Photomicrograph of a urine filtration membrane, 4× objective.
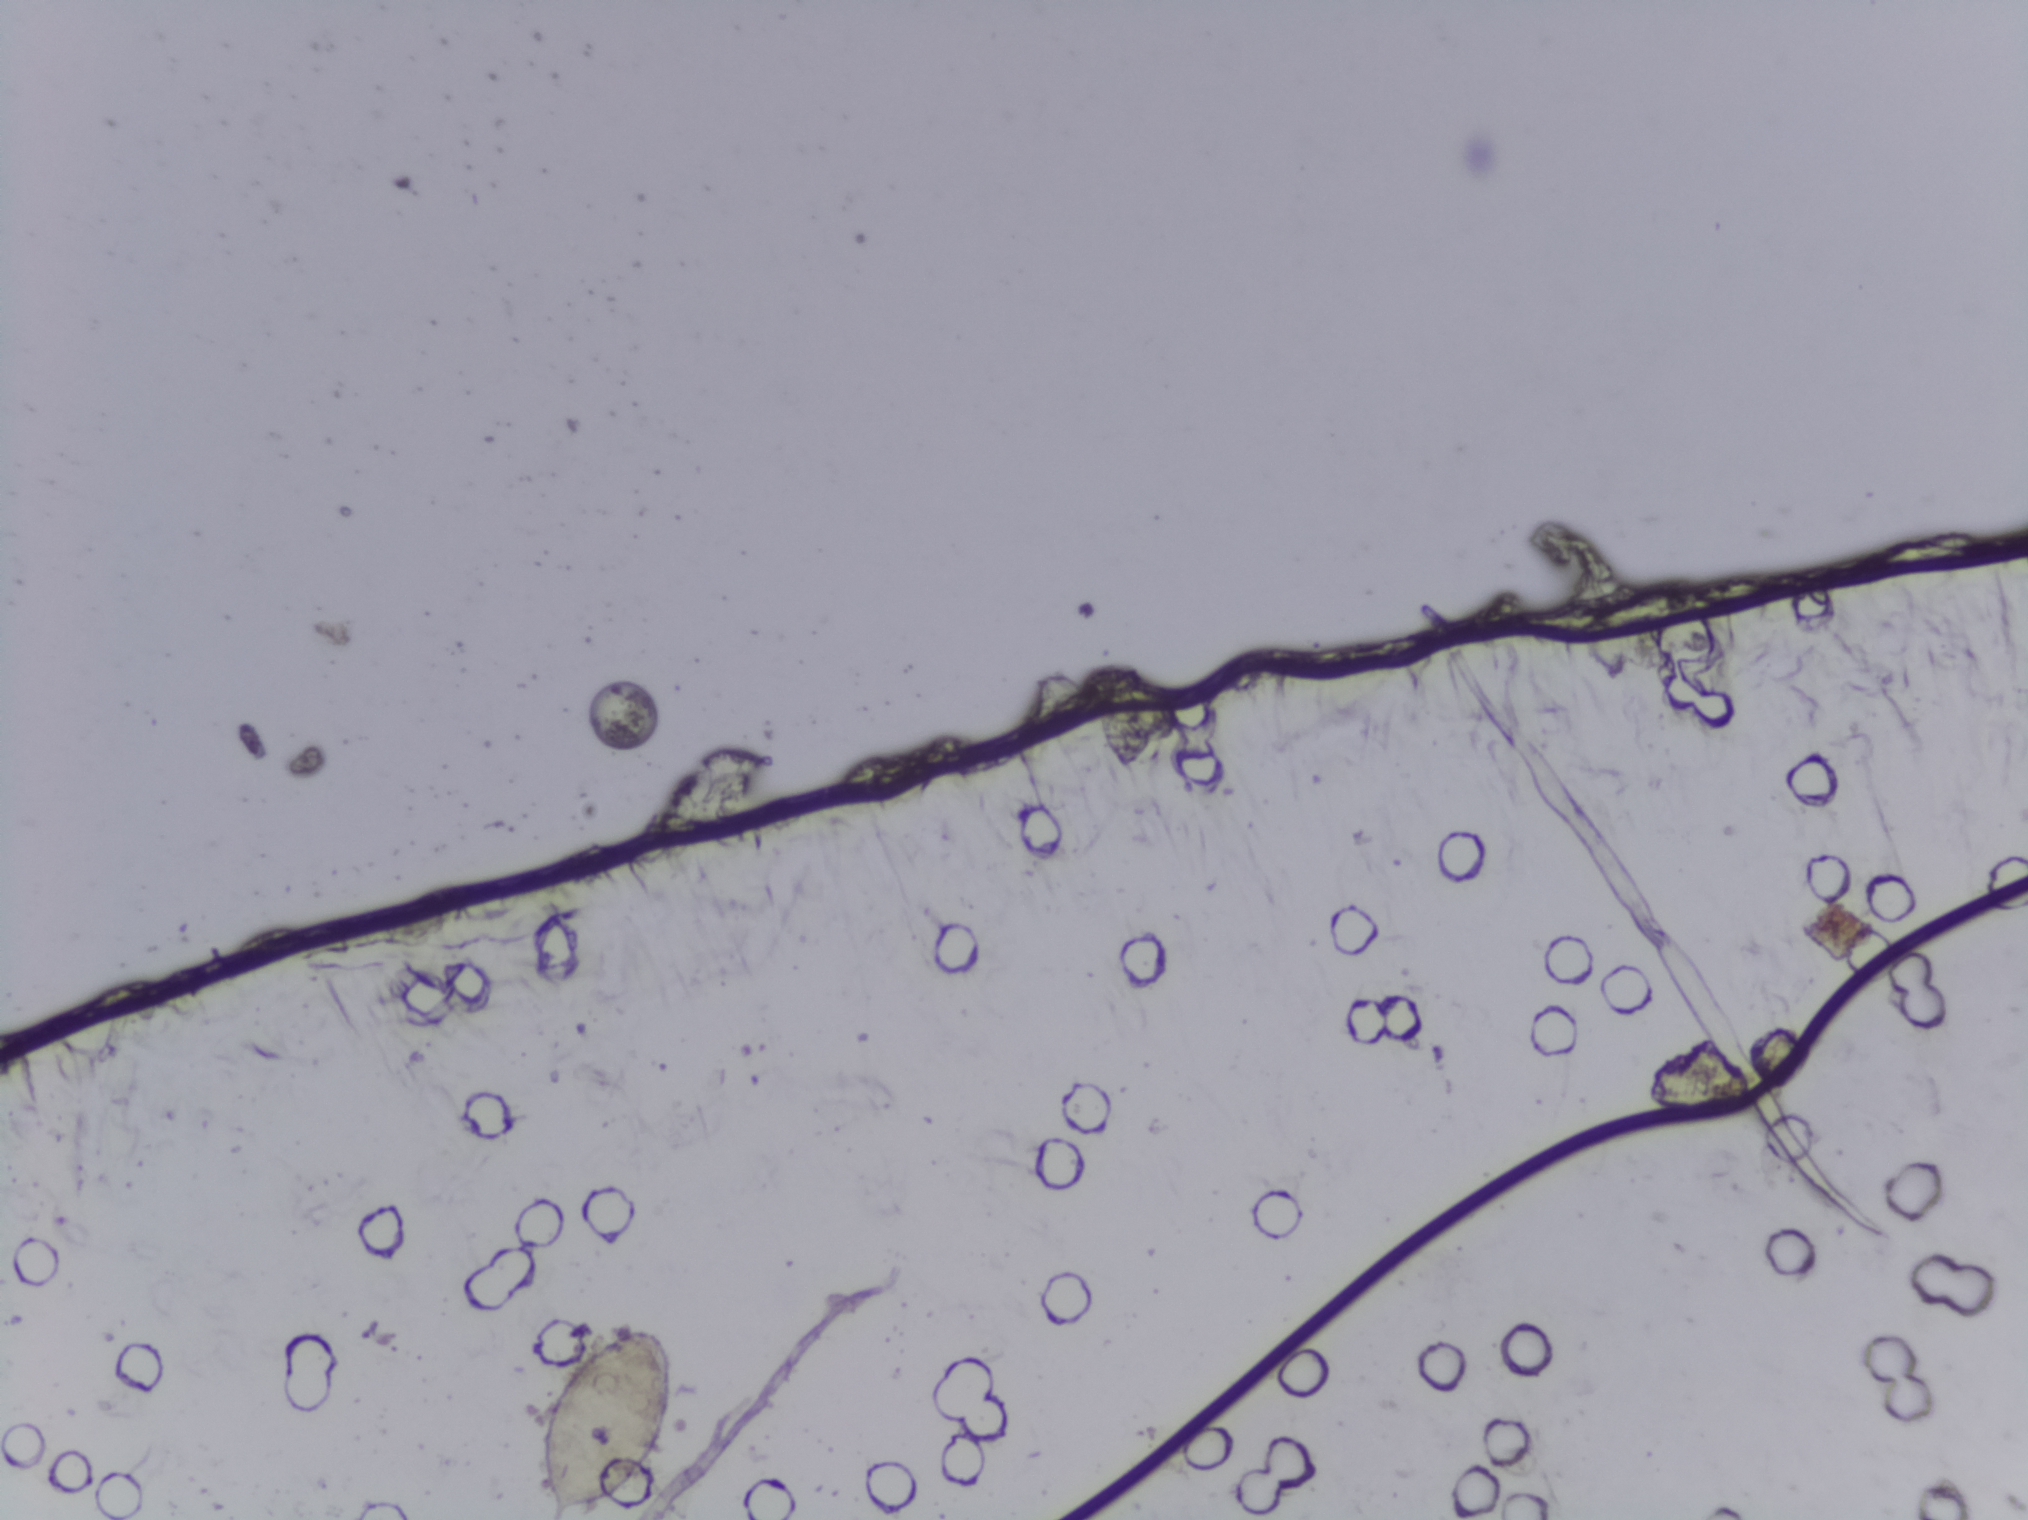
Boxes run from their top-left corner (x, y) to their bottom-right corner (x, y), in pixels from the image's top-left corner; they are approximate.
Schistosoma eggs are outlined in the expert annotation at (542, 1323) to (673, 1519) (reaching the bottom edge of the frame). Marked pixels, not the box around them: about 0.7% of the image. Eggs that touch can end up inside the same outlined area.